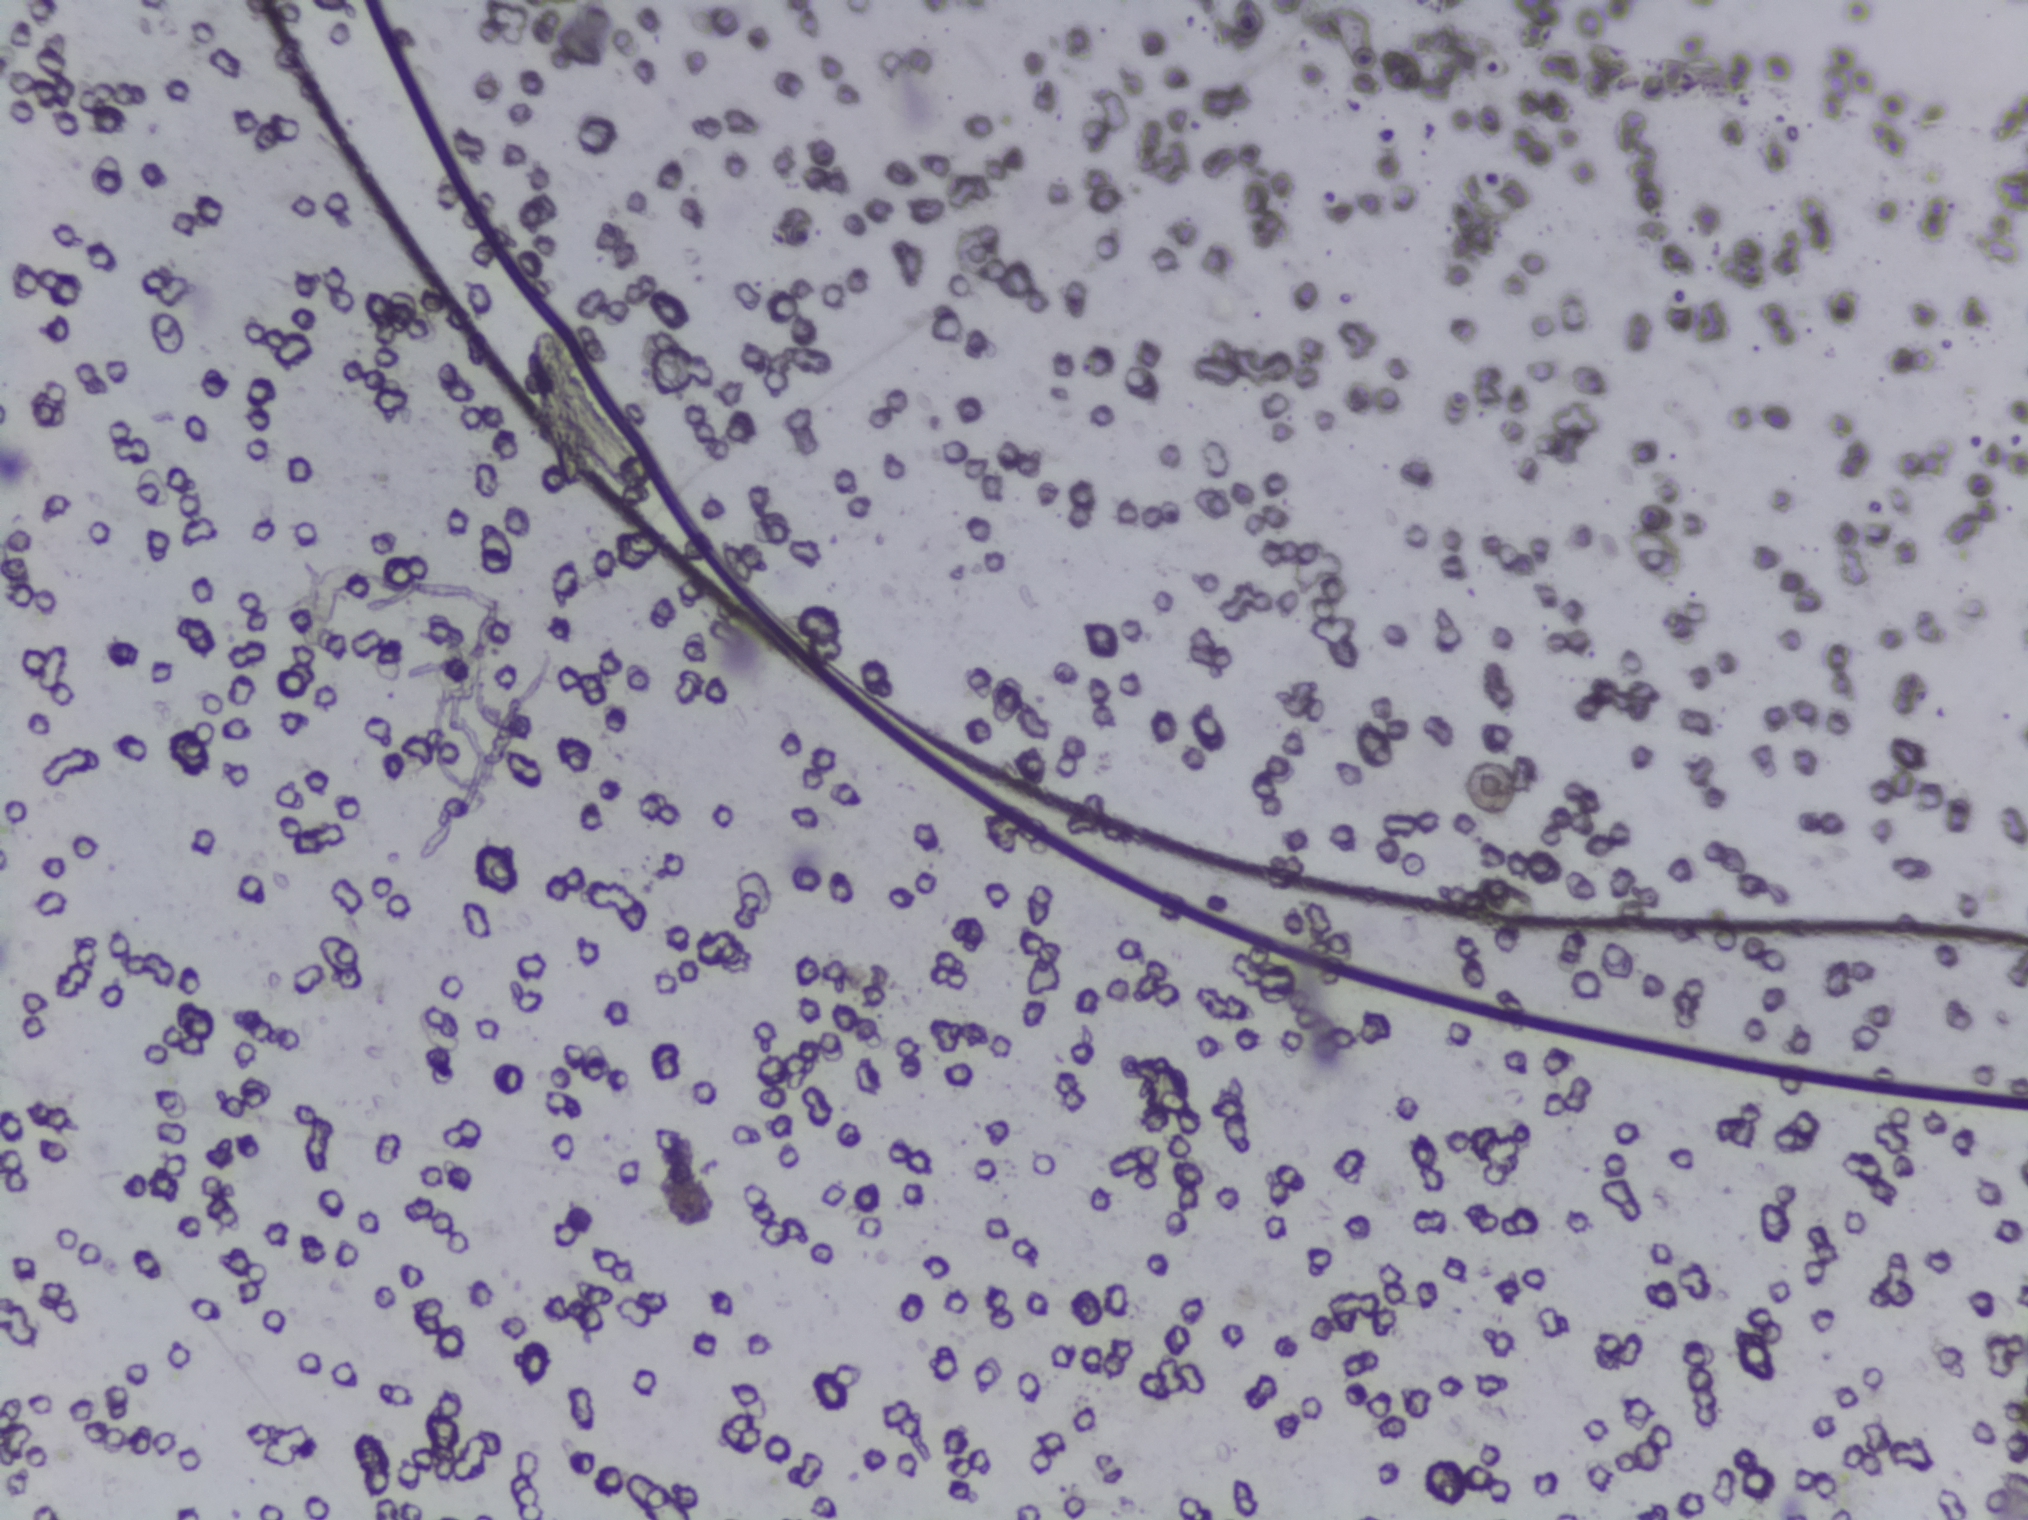
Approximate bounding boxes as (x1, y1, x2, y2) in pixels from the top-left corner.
No Schistosoma egg is outlined in this image's expert annotation.
Photograph from an automated digital microscope: urine filter membrane, 4× objective. Field of view: about 1.5 mm wide and 1.1 mm high.